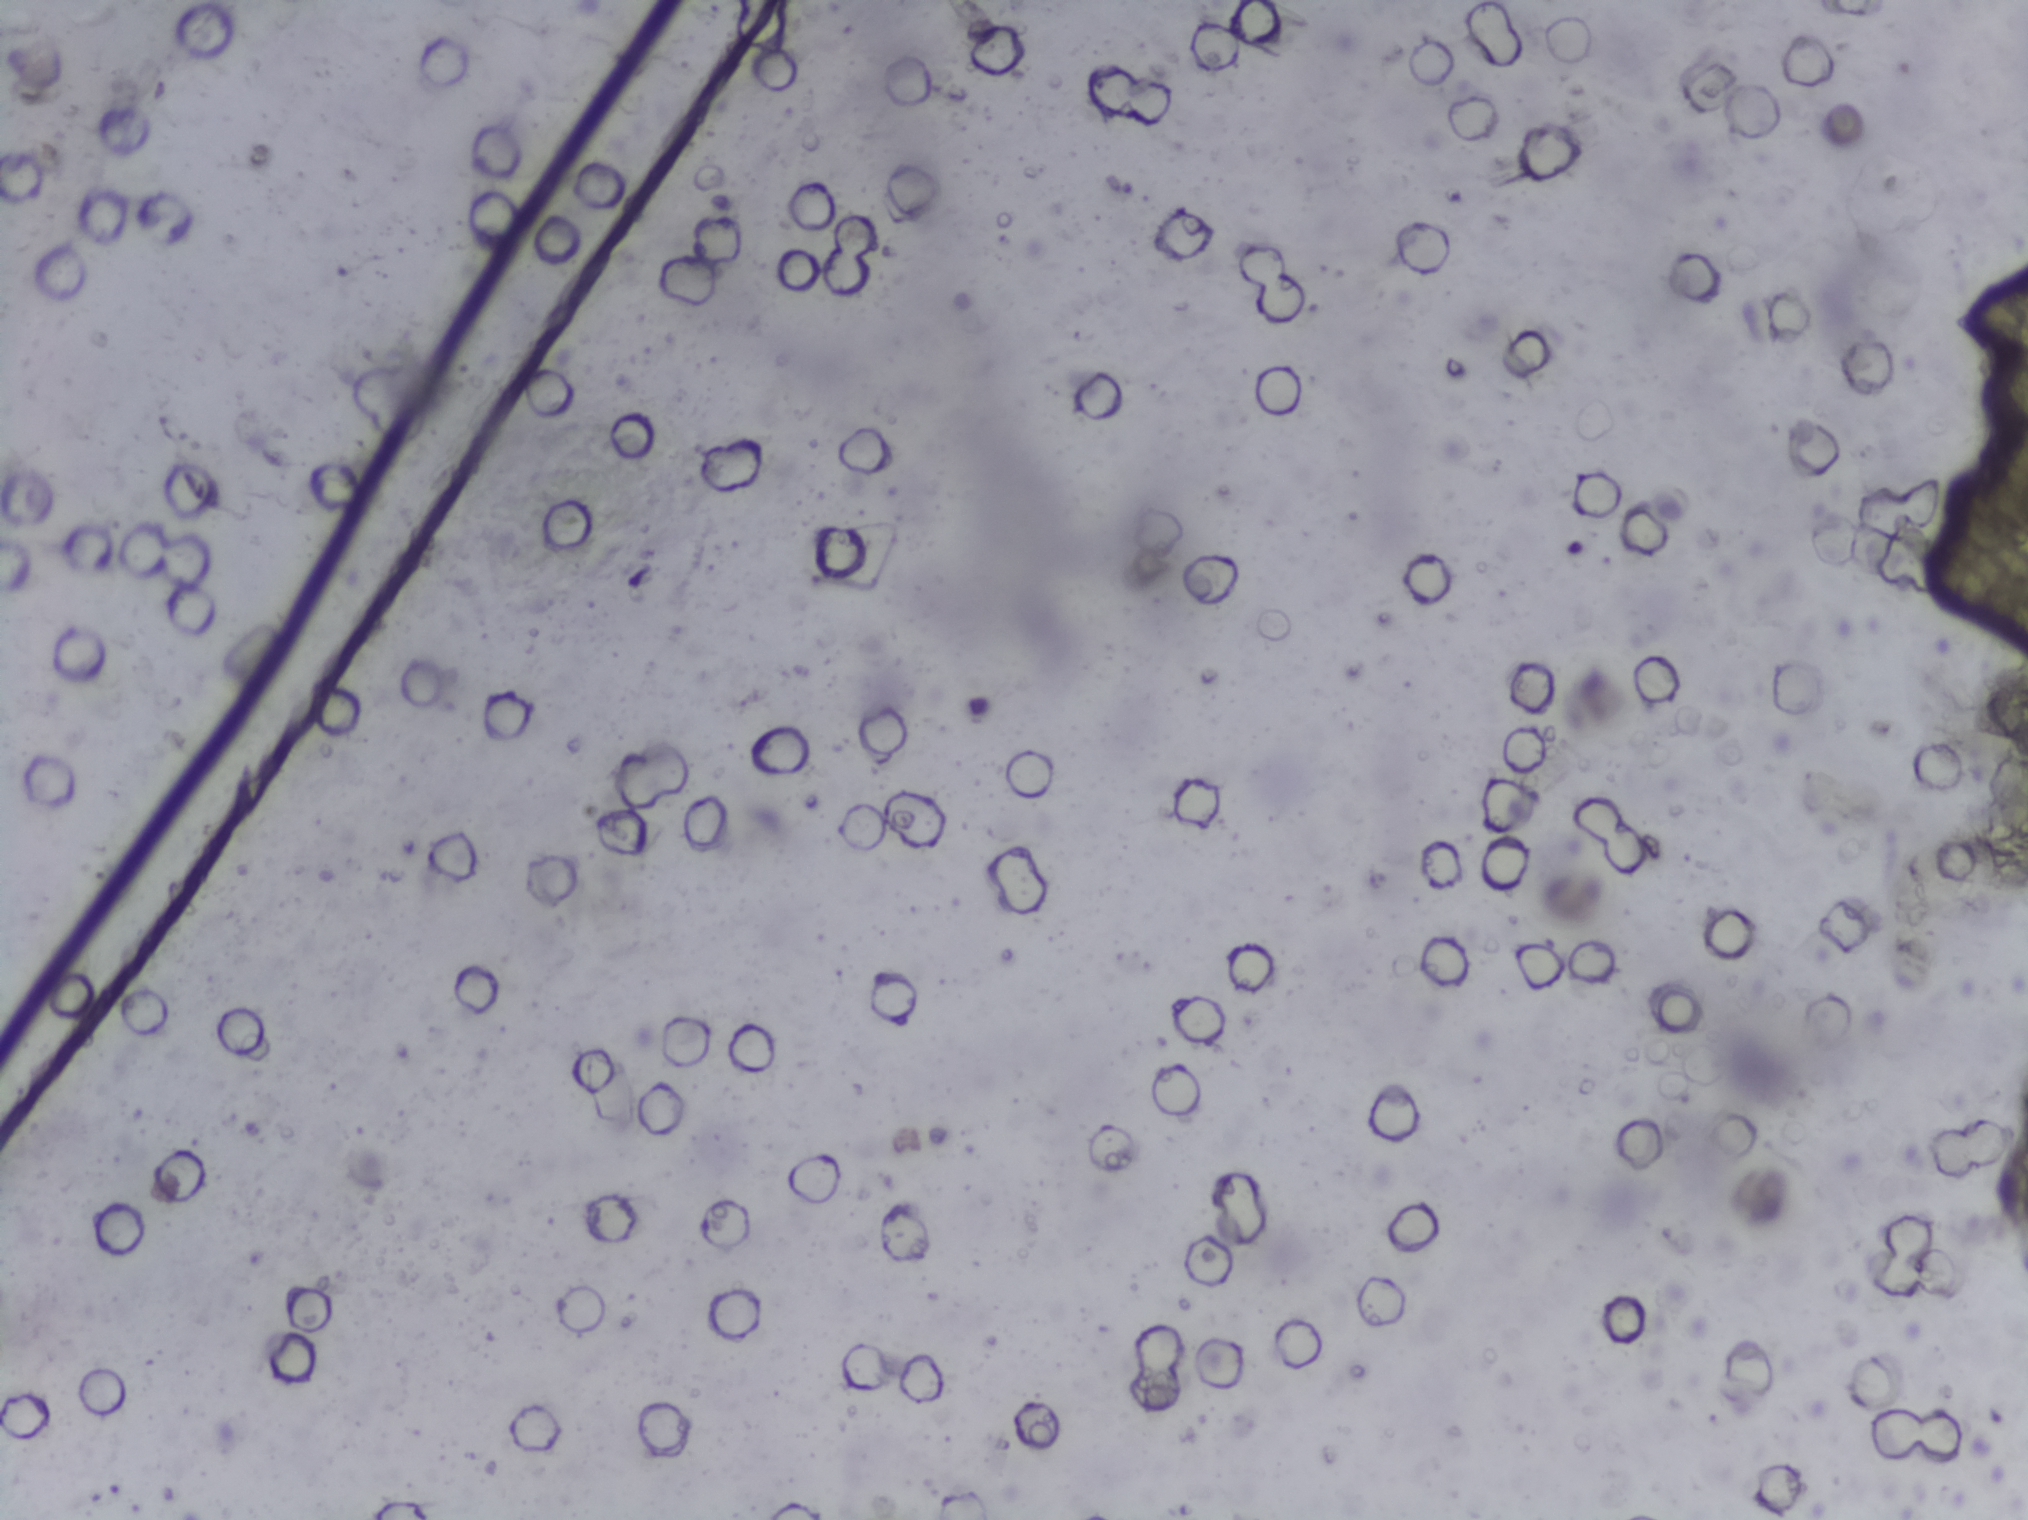
Photomicrograph of a urine filtration membrane, 4× objective. Field of view: about 1.5 mm wide and 1.1 mm high.
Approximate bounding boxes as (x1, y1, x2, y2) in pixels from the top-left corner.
No Schistosoma egg is outlined in this image's expert annotation.